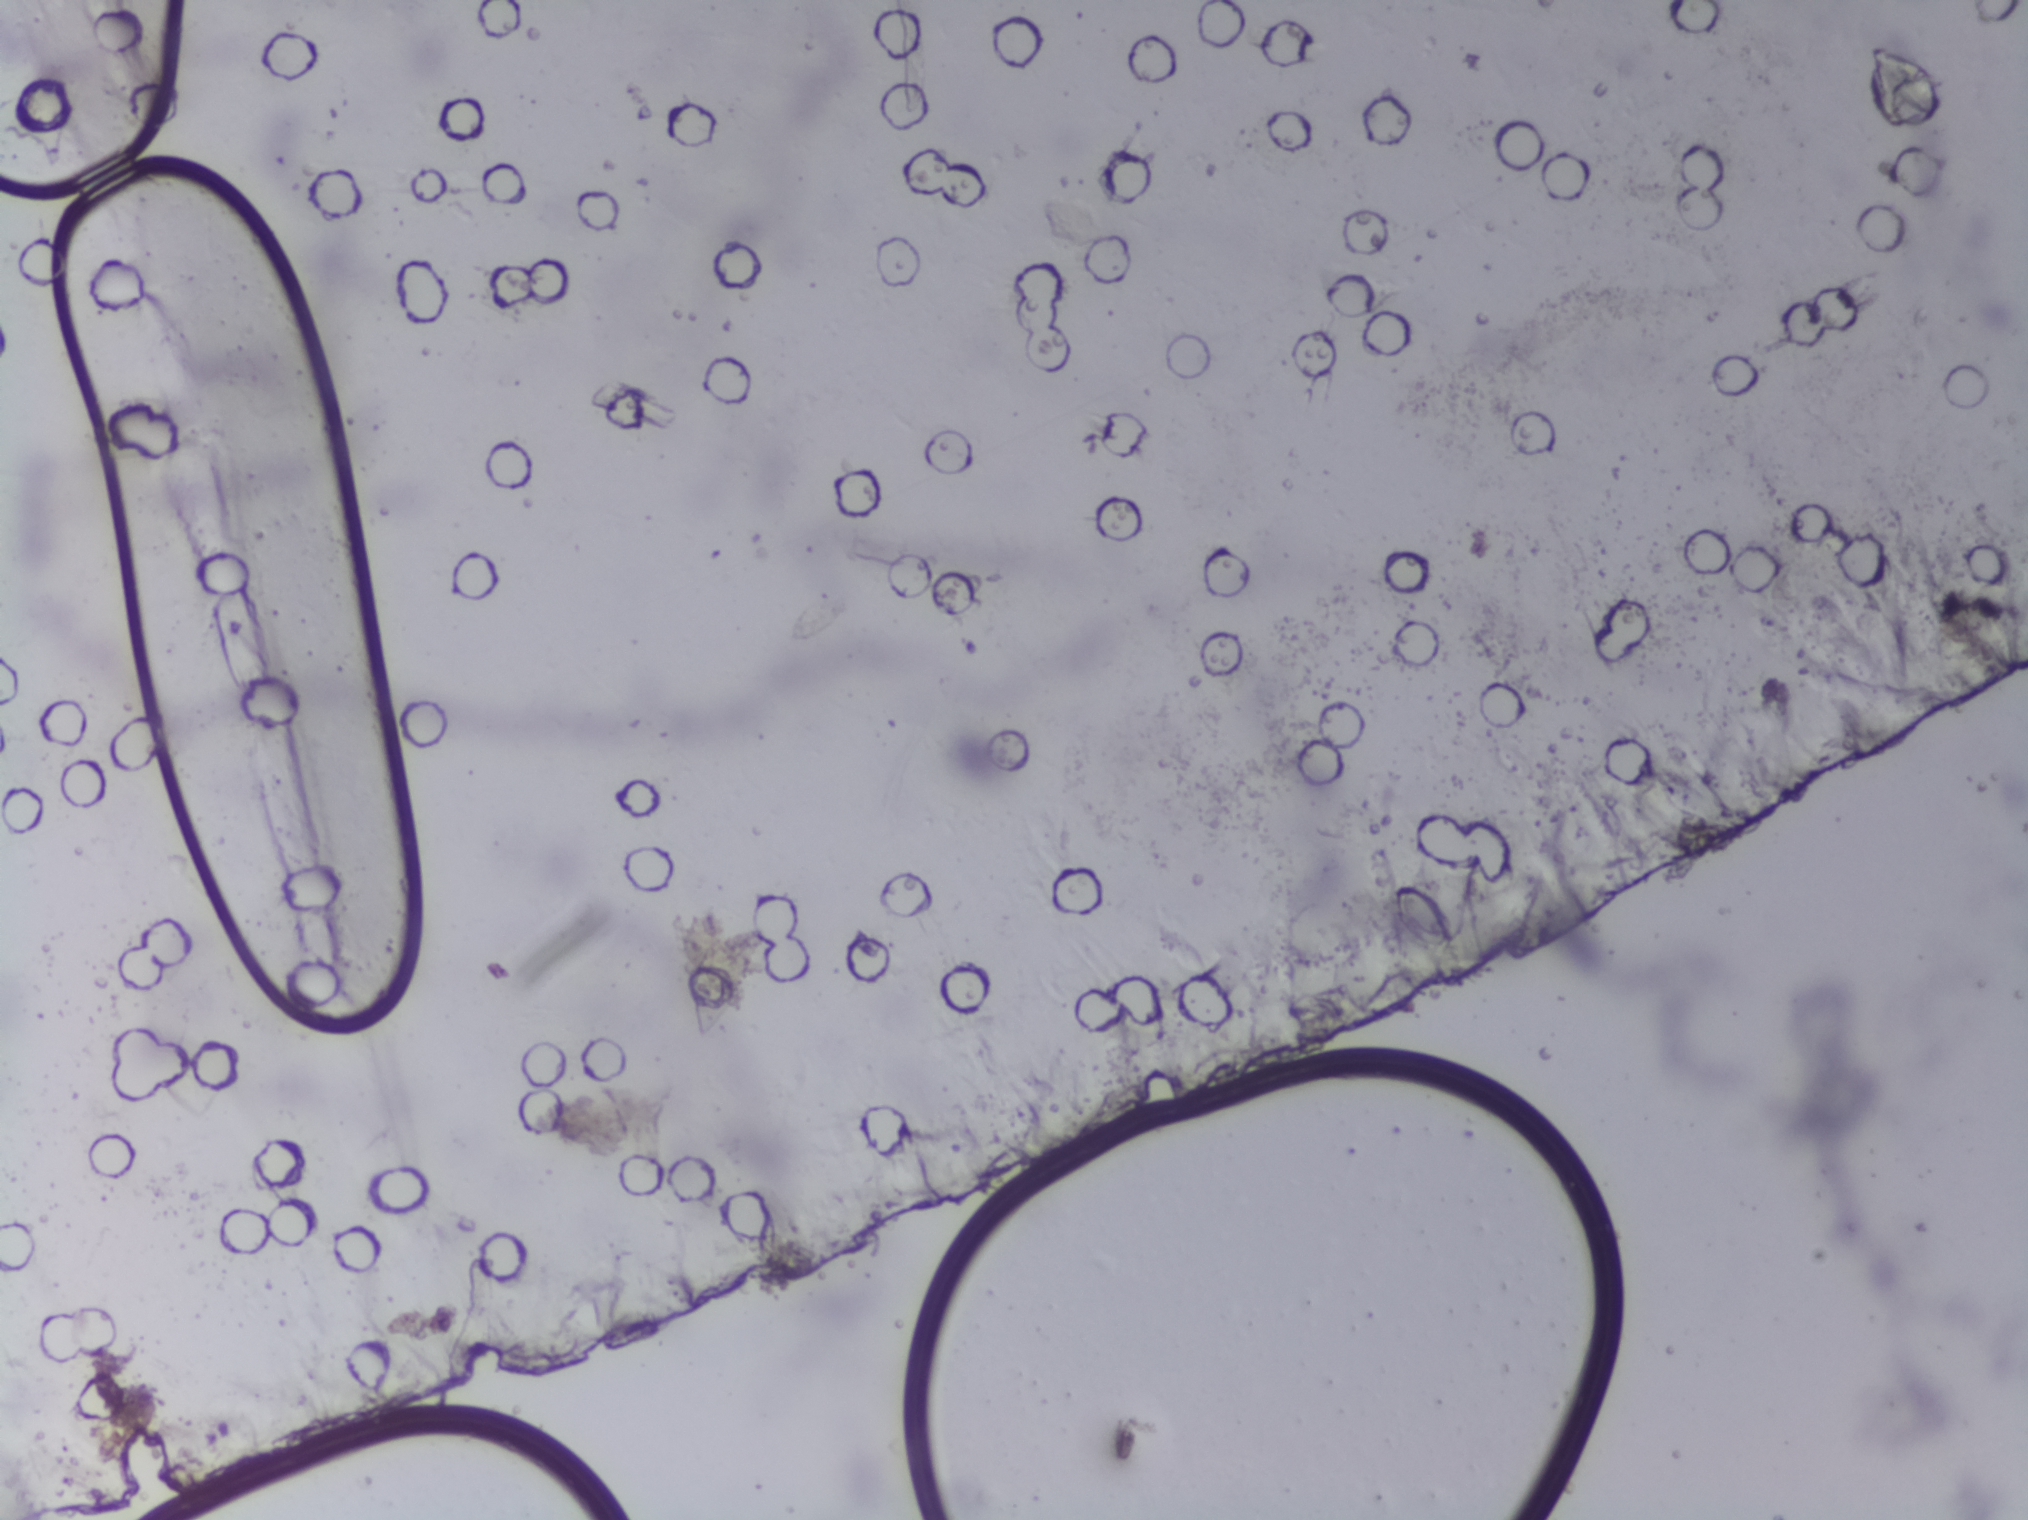
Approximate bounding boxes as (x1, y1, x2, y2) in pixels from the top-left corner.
Schistosoma eggs: none outlined.
Microscope photograph (4× objective) of a membrane that a urine sample was filtered through.